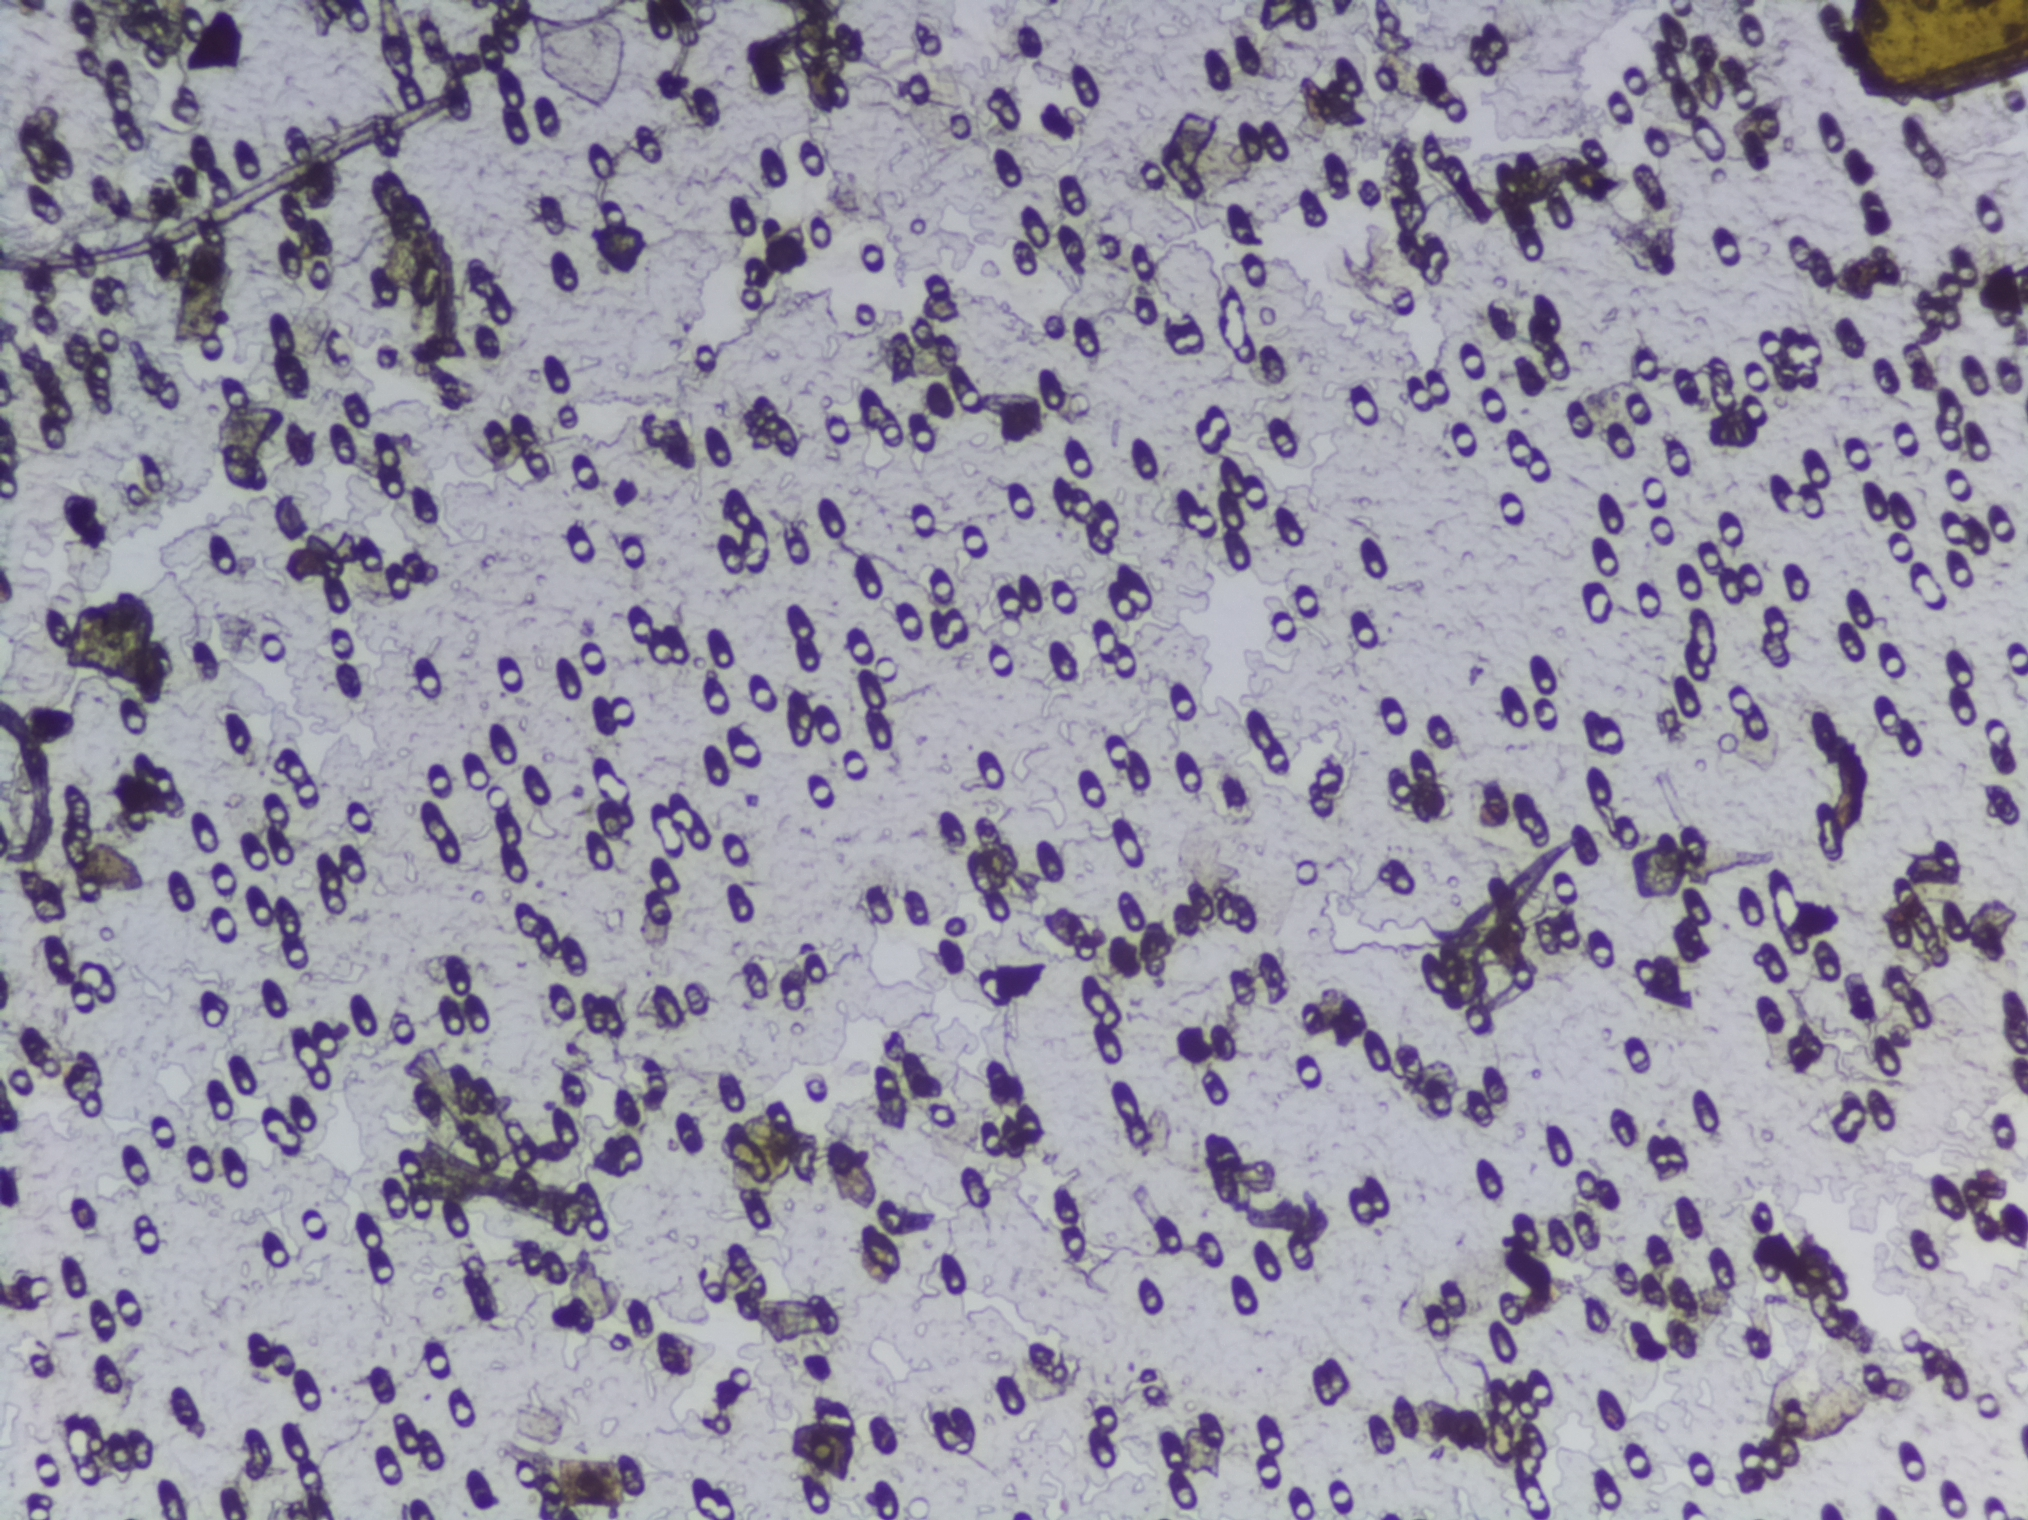
Urine filtration membrane under a 4× objective, photographed by an automated digital microscope.
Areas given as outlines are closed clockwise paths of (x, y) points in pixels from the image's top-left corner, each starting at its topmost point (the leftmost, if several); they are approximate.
The expert annotation marks no Schistosoma egg in this field of view.